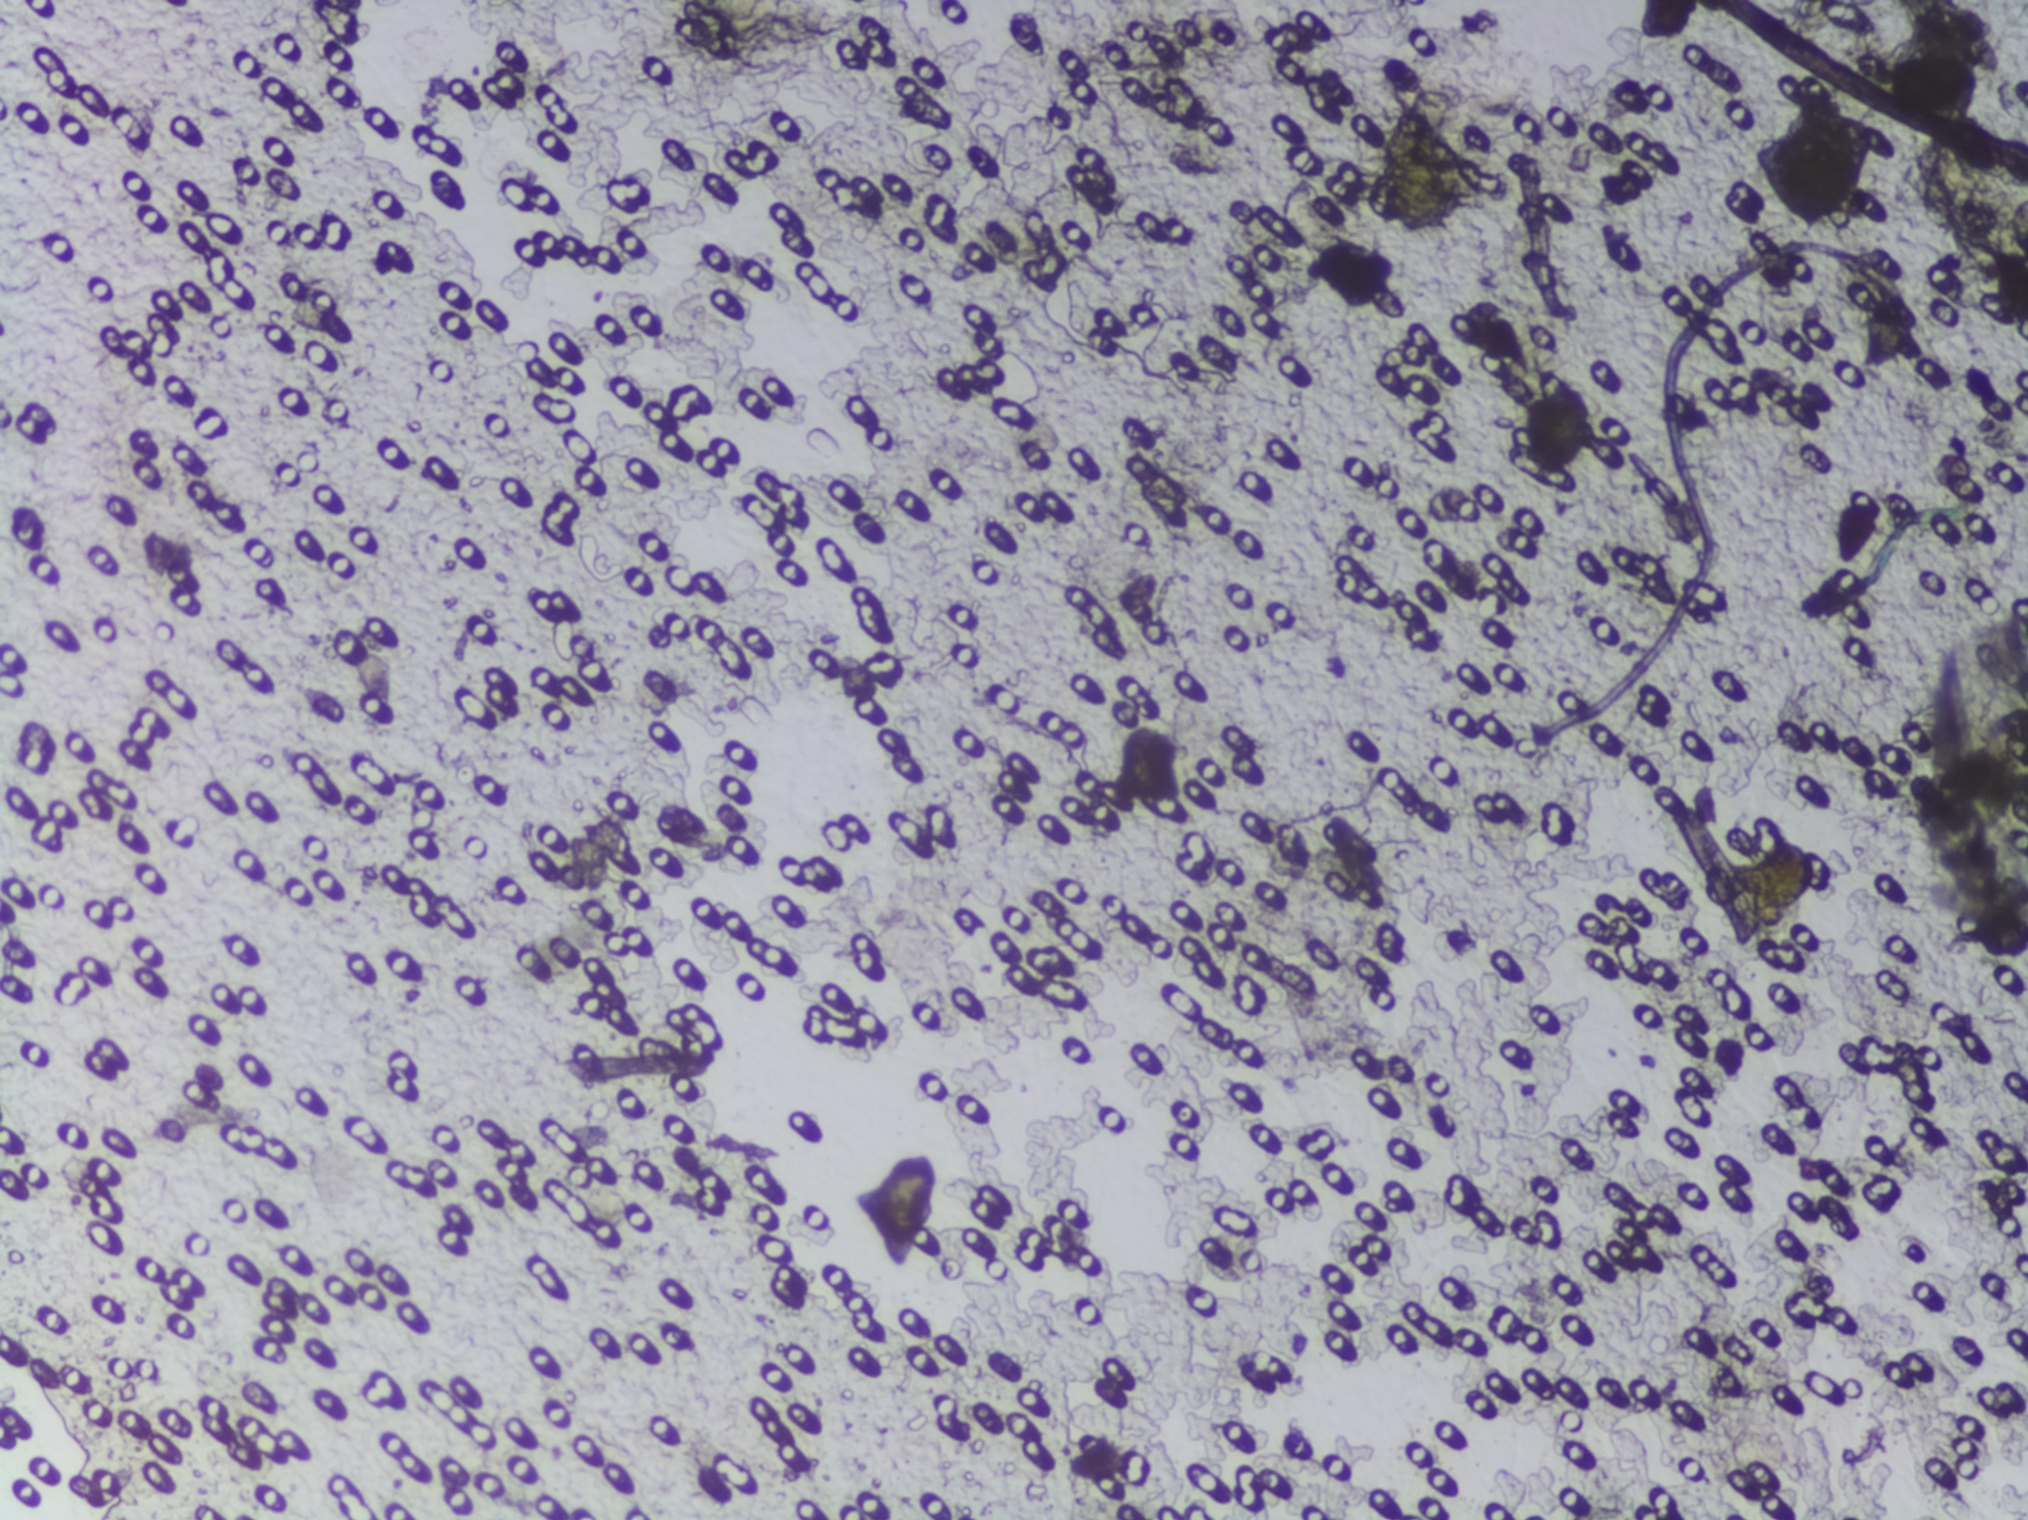
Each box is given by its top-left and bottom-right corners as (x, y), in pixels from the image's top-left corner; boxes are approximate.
One area of this image is outlined as Schistosoma eggs: top-left (858, 1150), bottom-right (941, 1276). A single outlined area may contain several eggs. A marked egg may occasionally be S. mansoni rather than S. haematobium.
Photograph from an automated digital microscope: urine filter membrane, 4× objective.